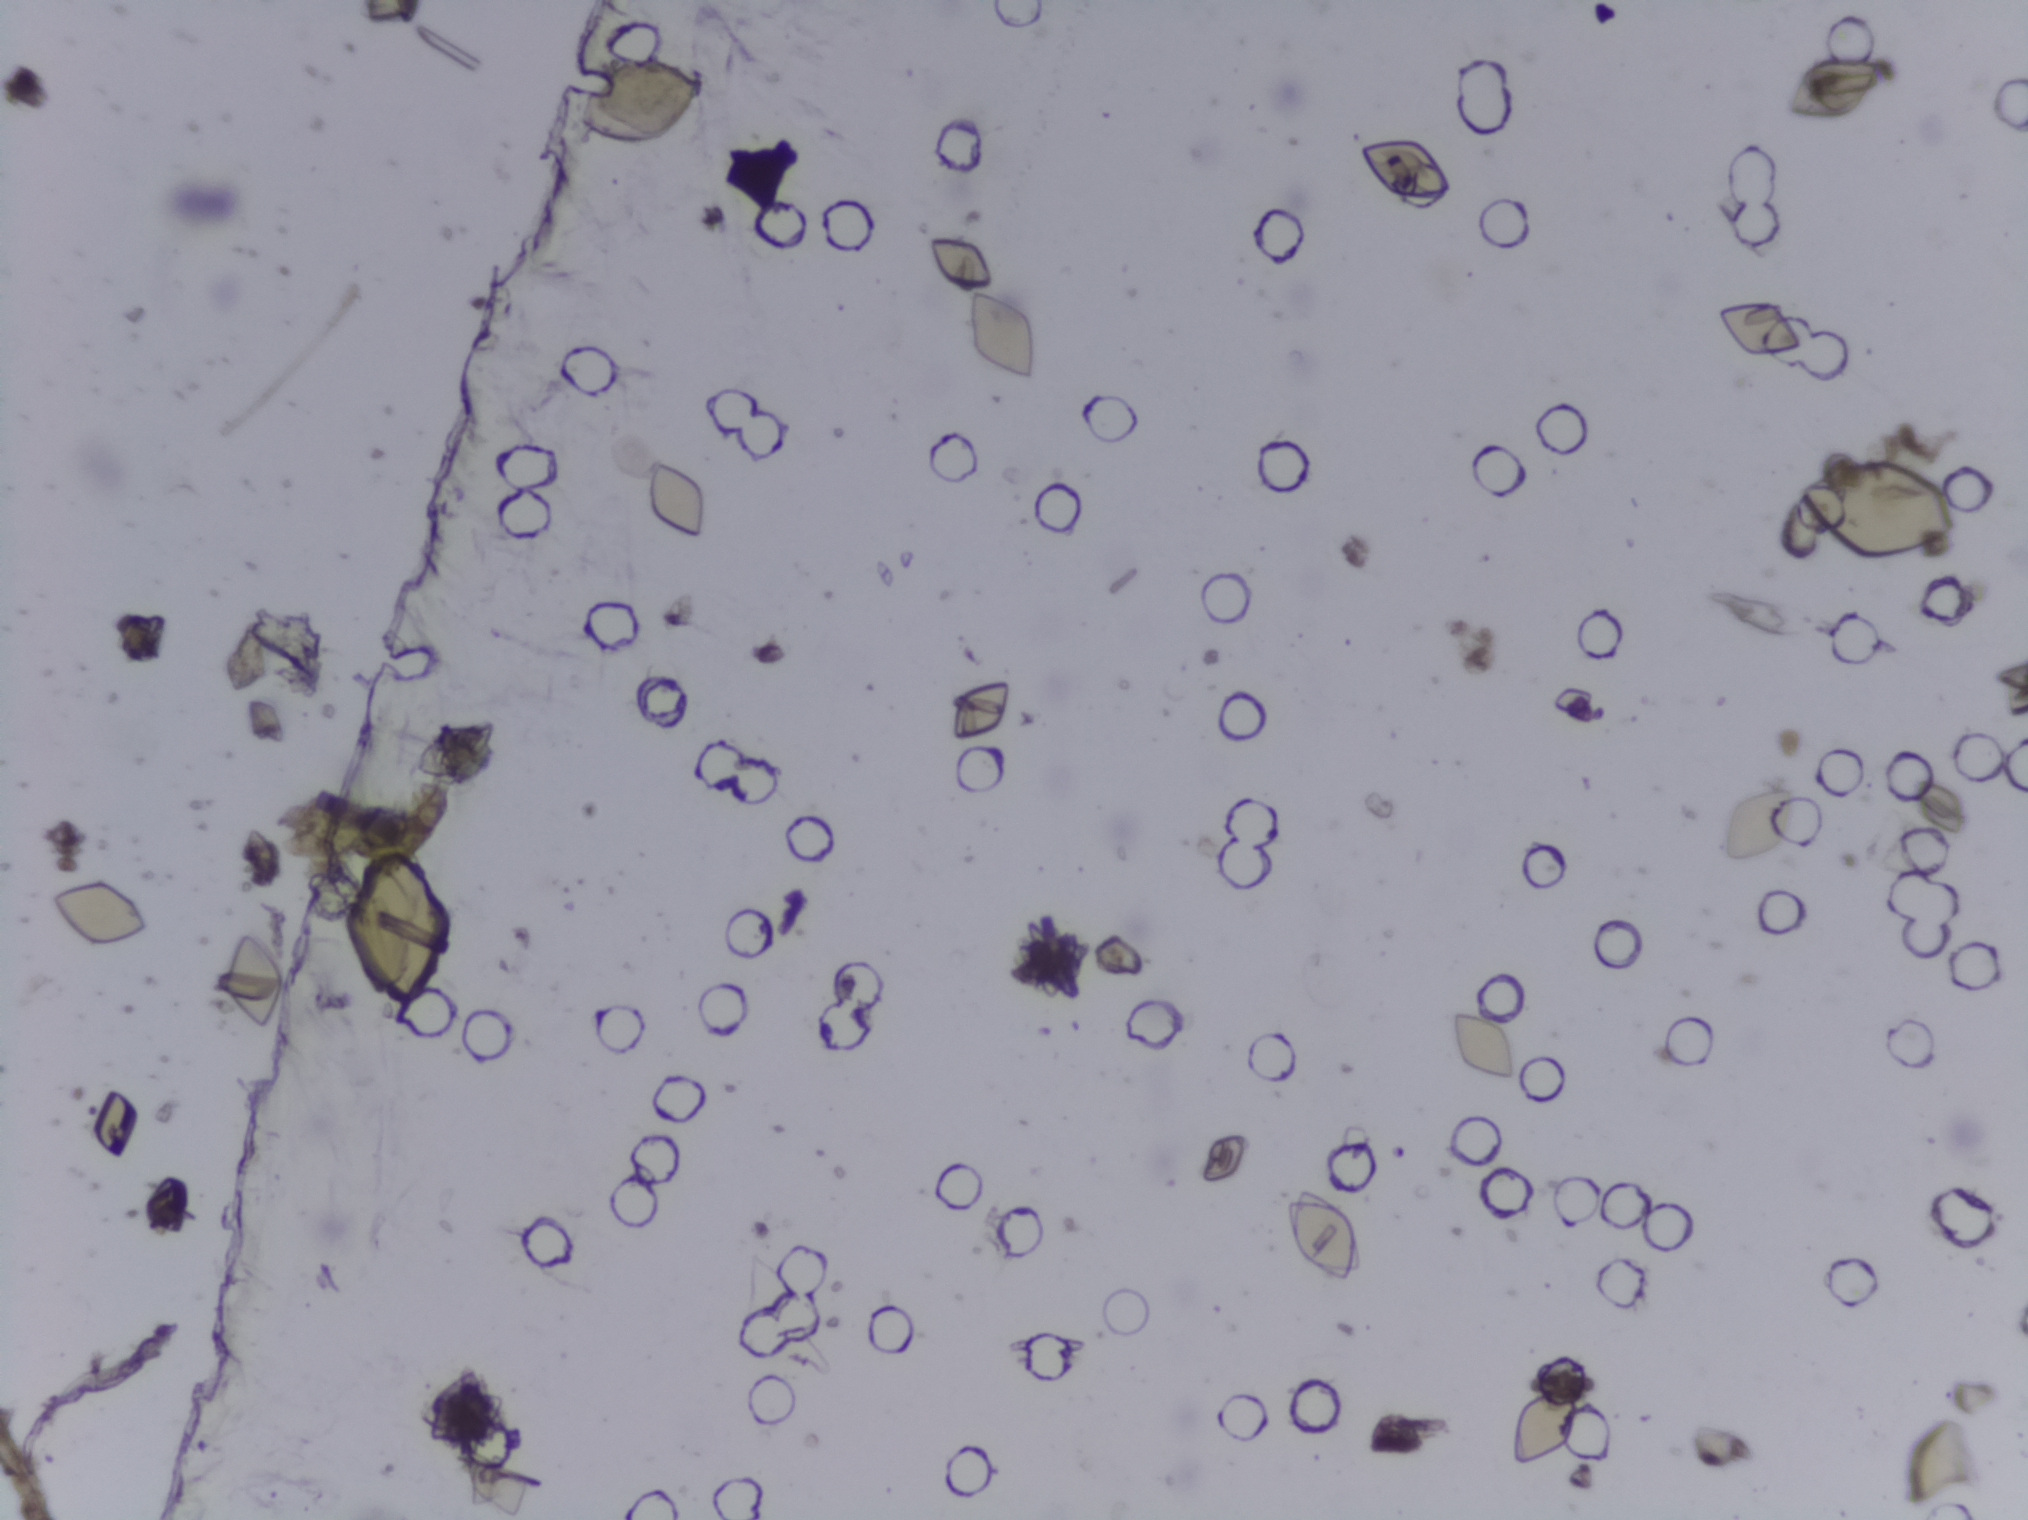
Microscope photograph (4× objective) of a membrane that a urine sample was filtered through.
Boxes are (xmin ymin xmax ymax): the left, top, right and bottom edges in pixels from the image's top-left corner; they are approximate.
The expert annotation marks no Schistosoma egg in this field of view.